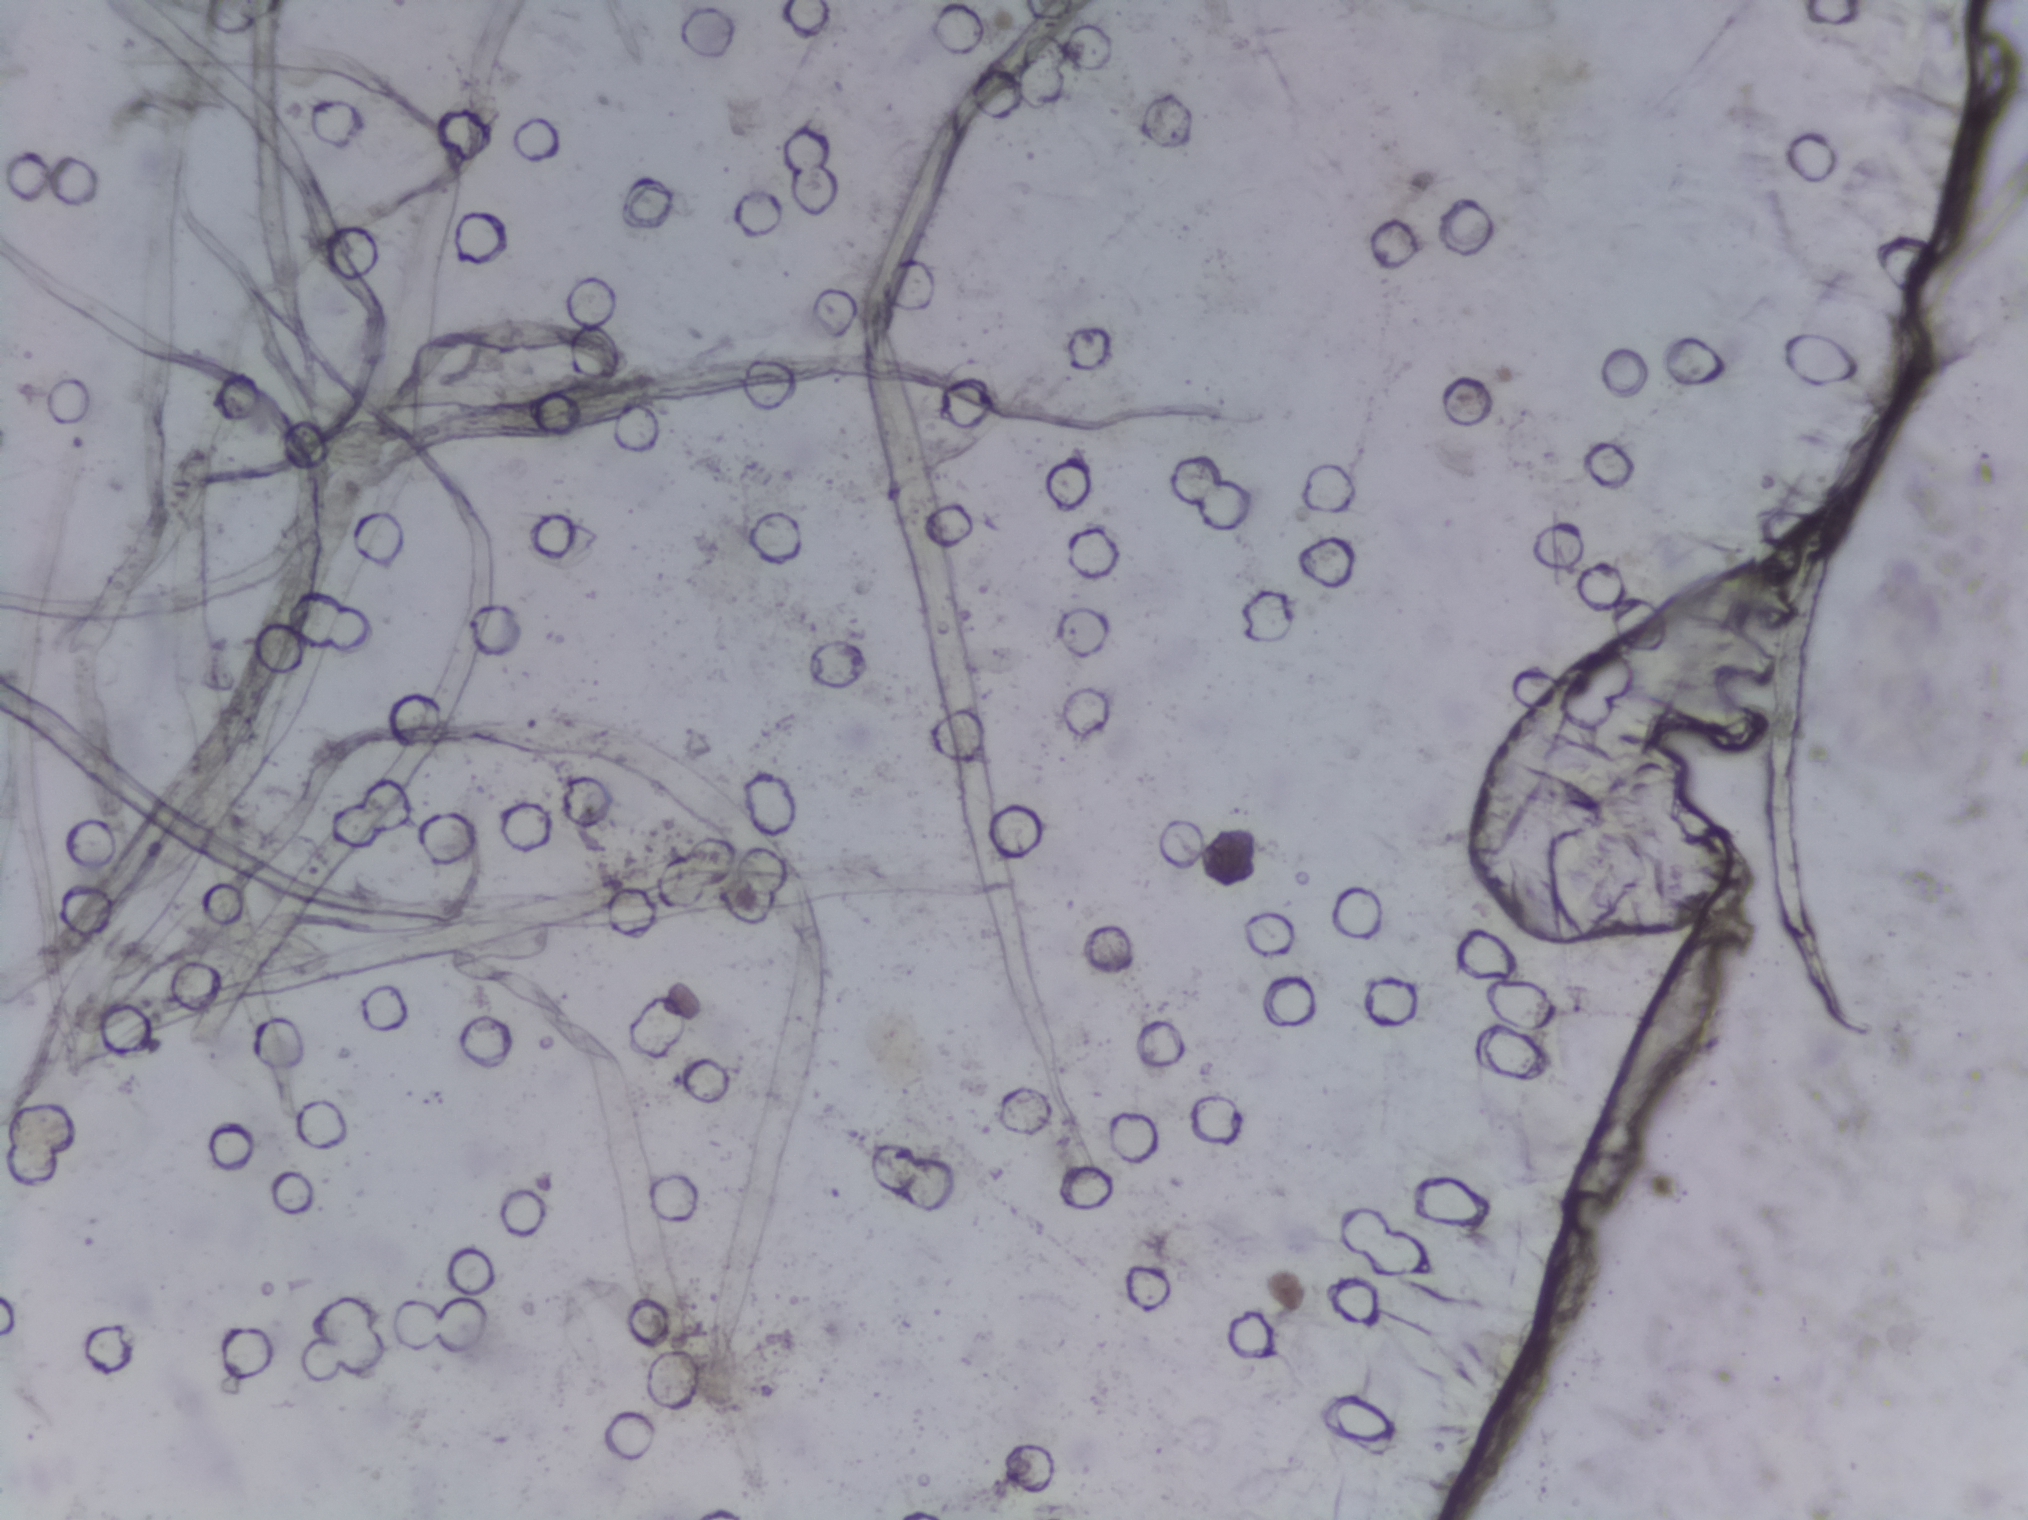
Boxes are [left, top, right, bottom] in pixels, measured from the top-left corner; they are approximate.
Schistosoma eggs: none outlined.
Urine filtration membrane under a 4× objective, photographed by an automated digital microscope.